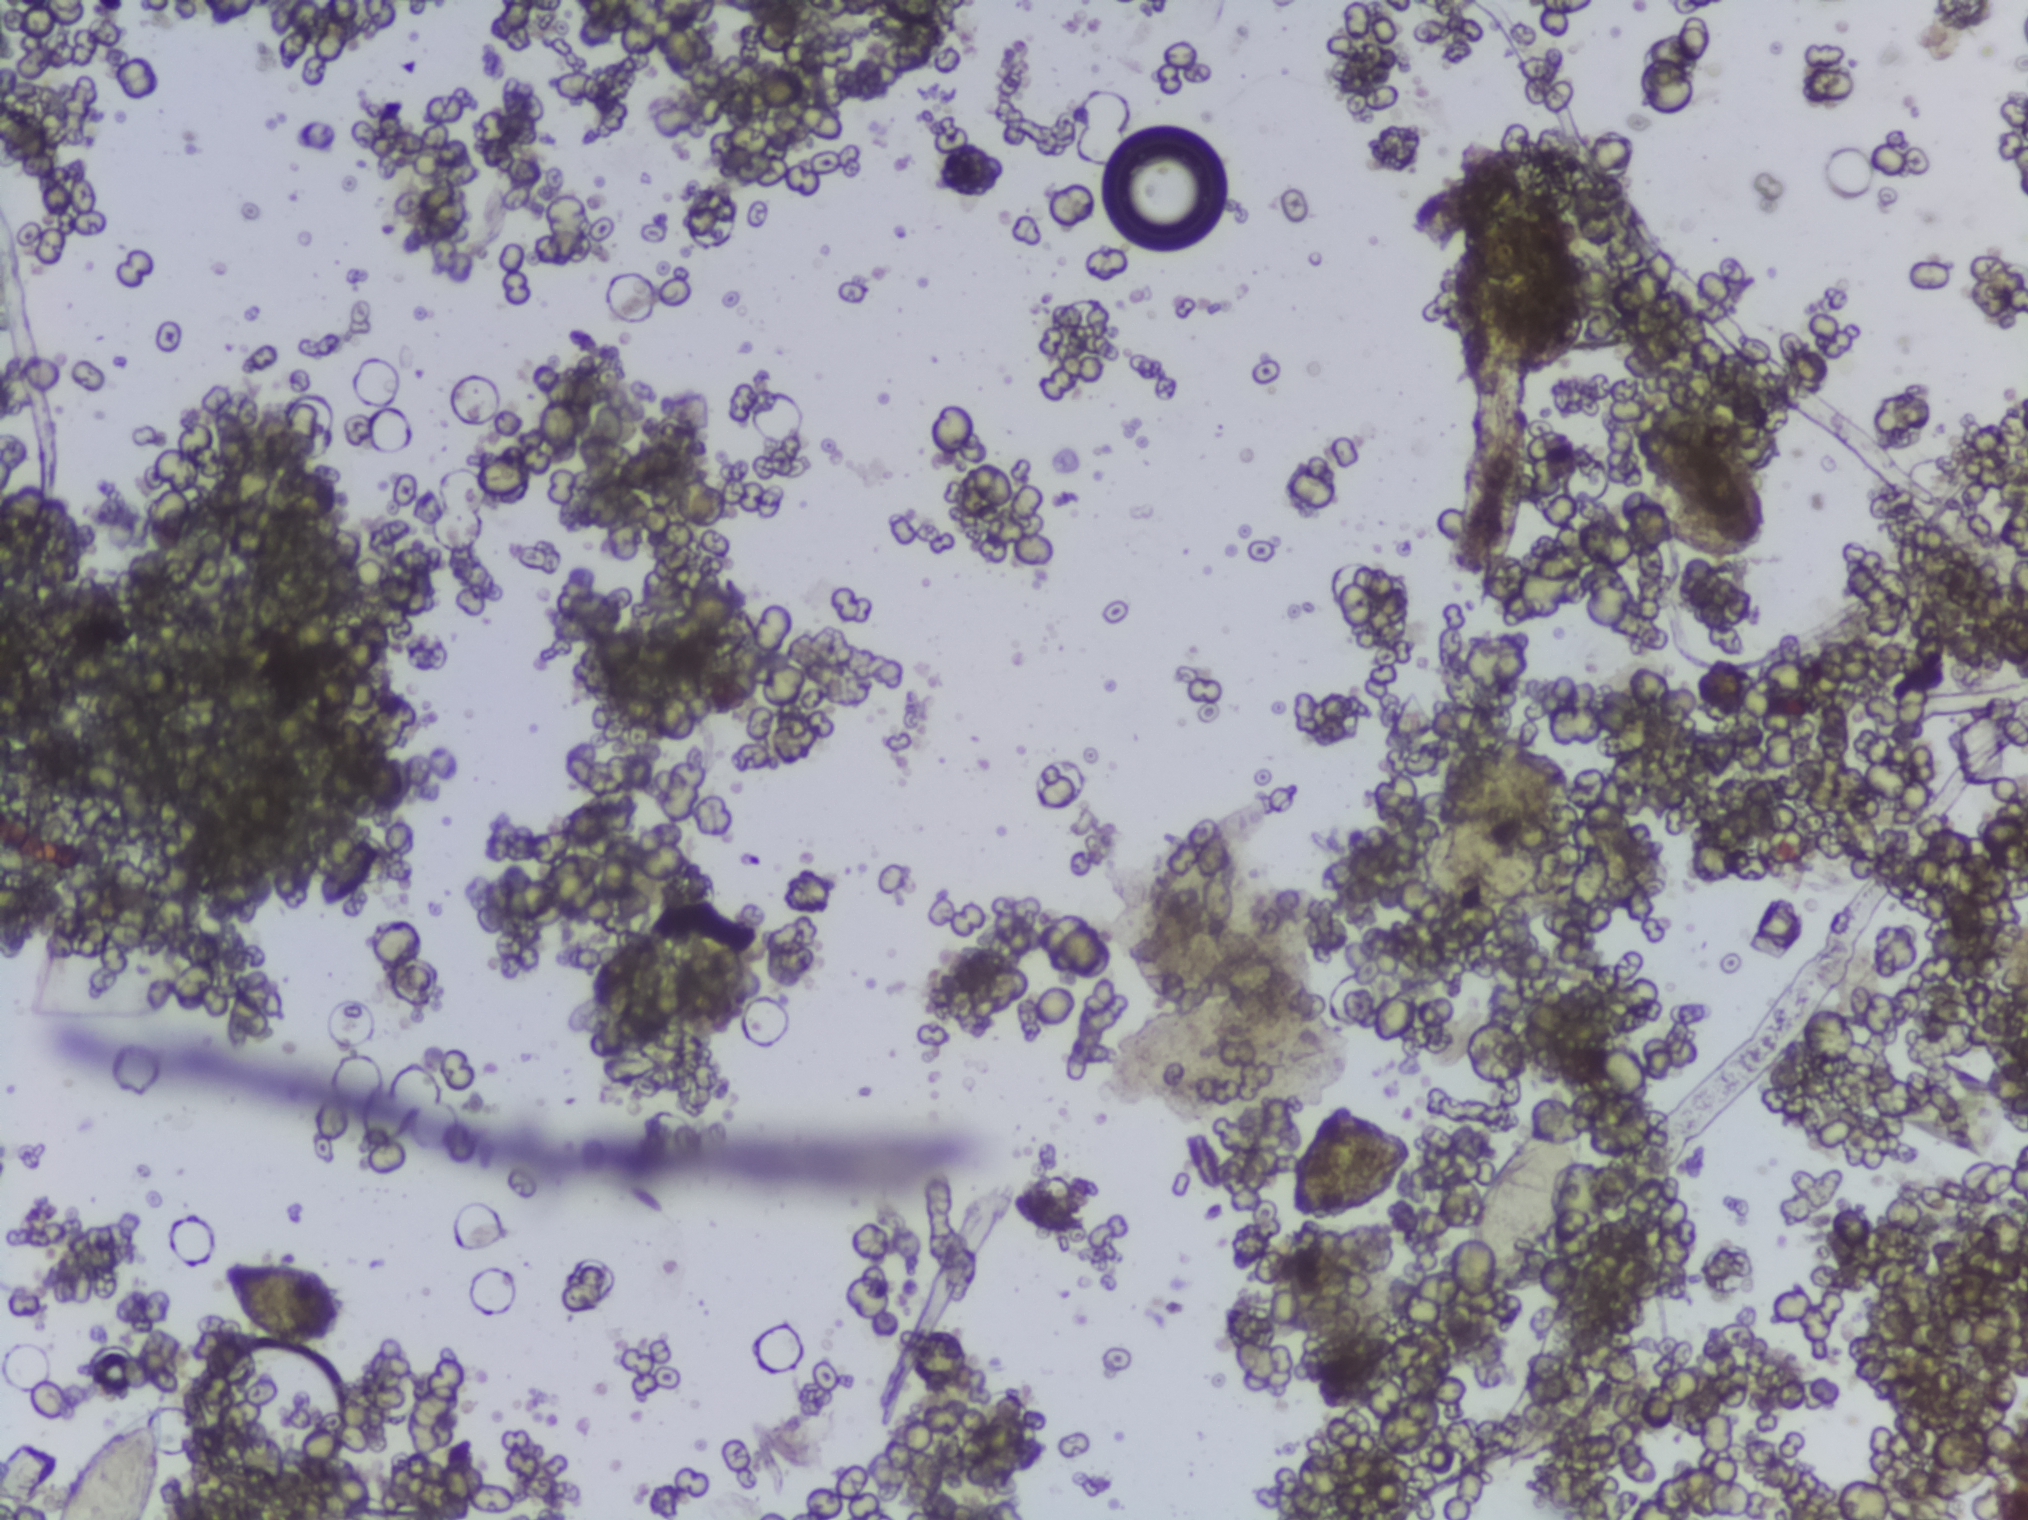
One field of view of a urine filter membrane, 4× objective, 2028 × 1520 pixels.
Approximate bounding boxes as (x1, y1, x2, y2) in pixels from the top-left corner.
The expert annotation outlines Schistosoma eggs at (52, 1403, 166, 1519) (reaching the bottom edge of the frame) and (1459, 1107, 1579, 1295) (left to right). A single outlined area may contain several eggs.